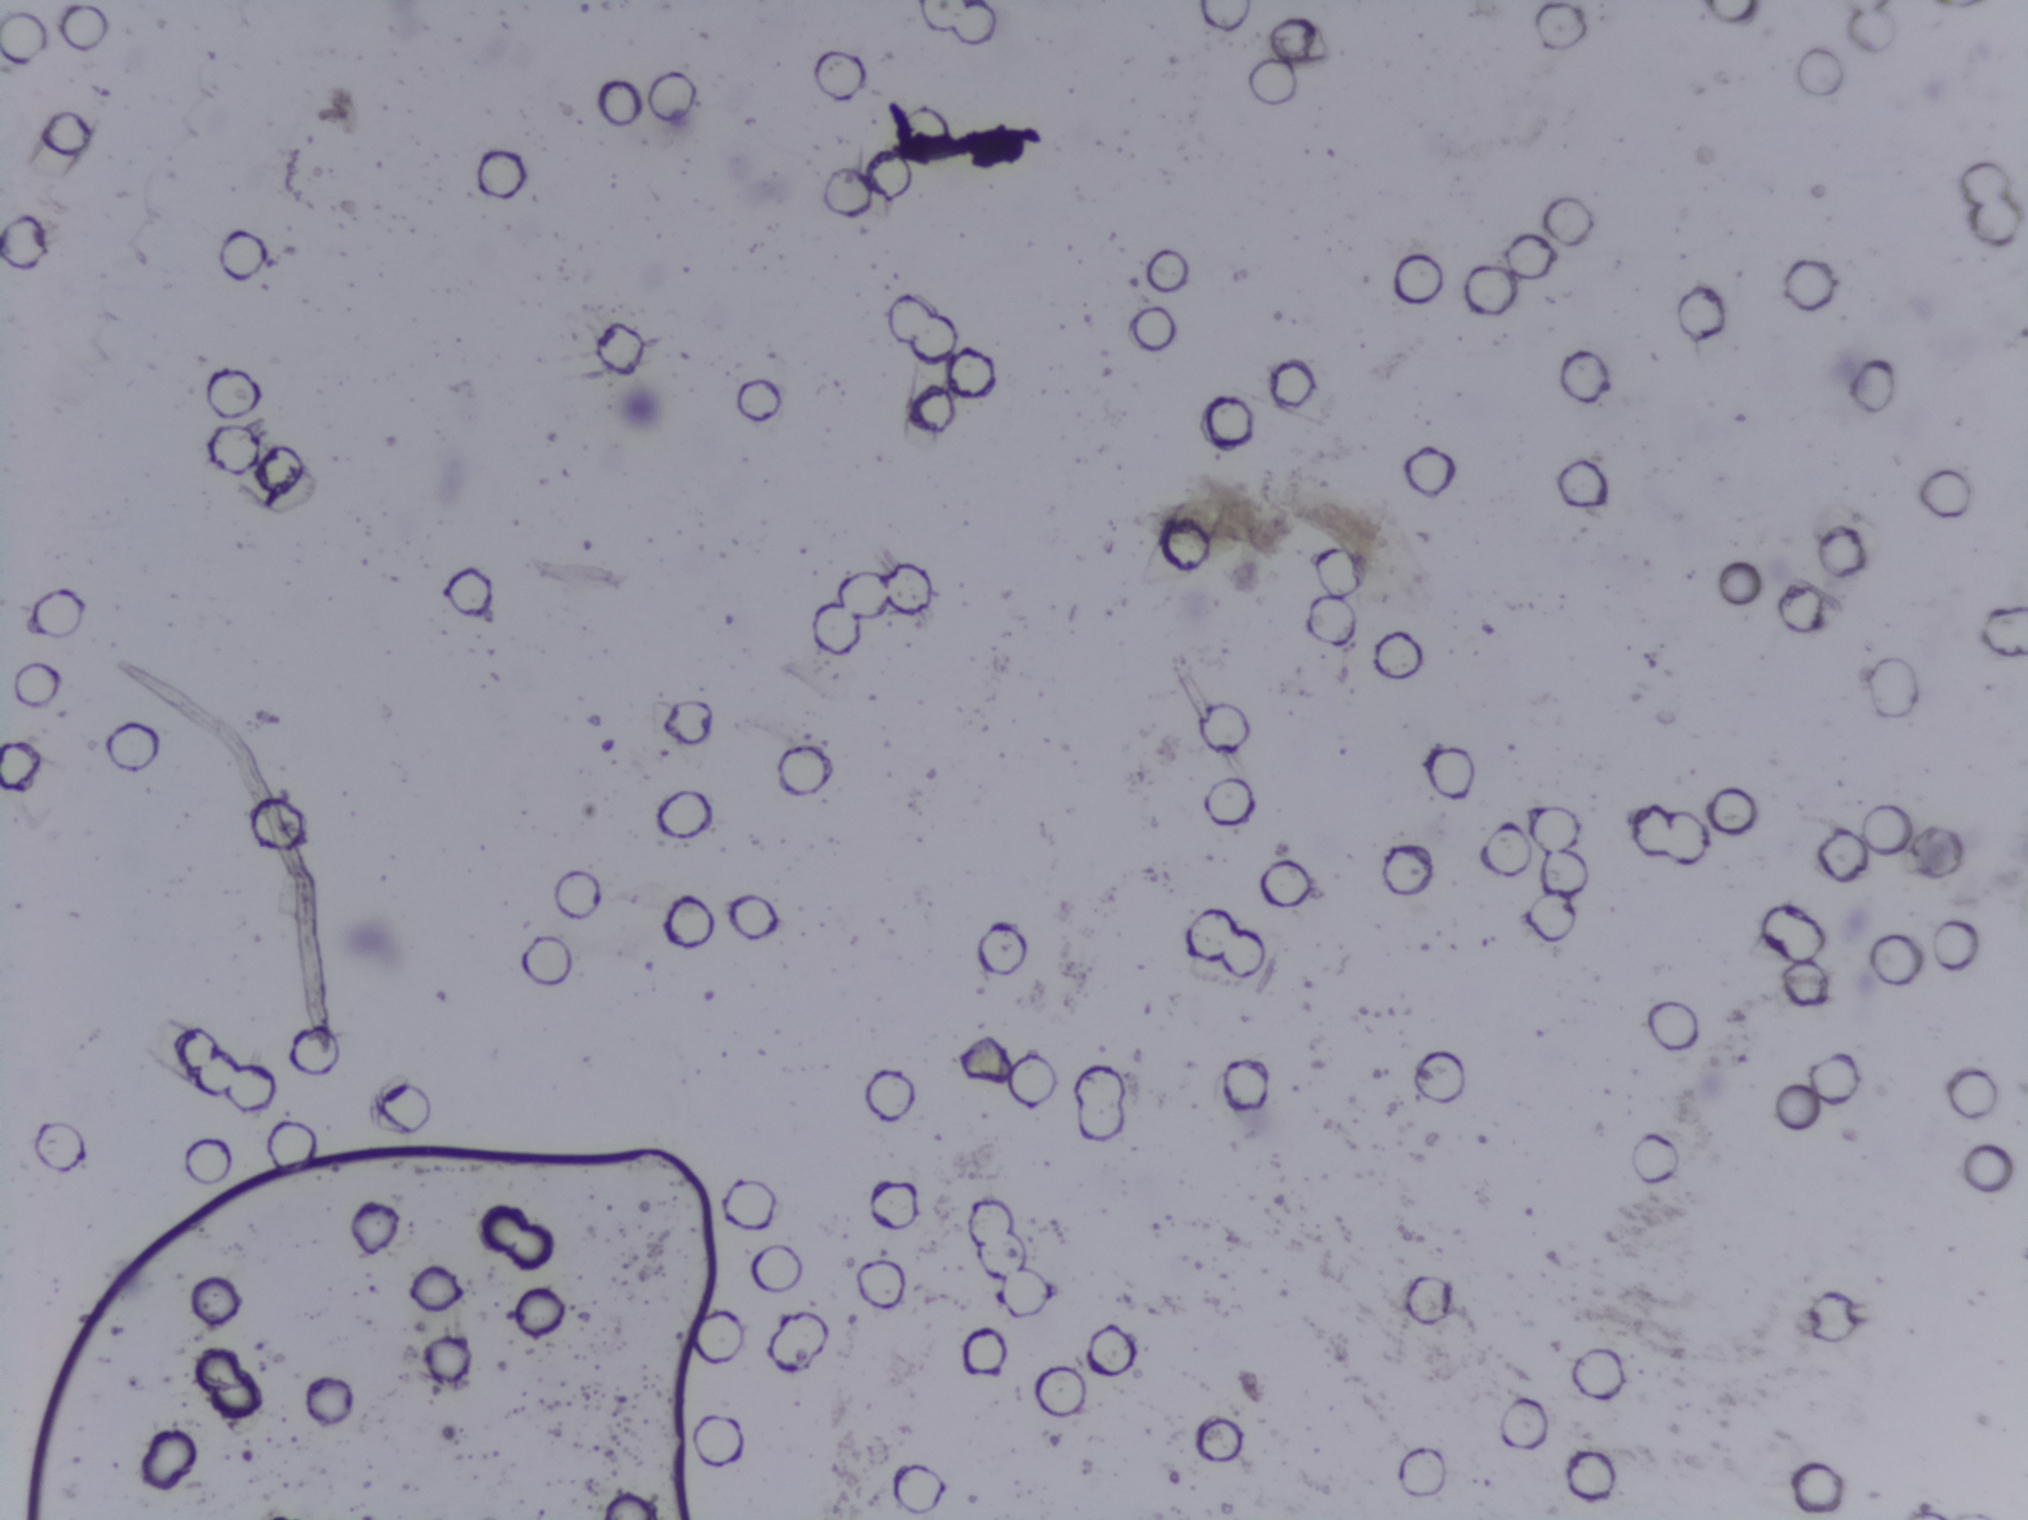
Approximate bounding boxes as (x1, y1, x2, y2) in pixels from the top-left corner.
Schistosoma eggs: none outlined.
Photomicrograph of a urine filtration membrane, 4× objective. The image covers about 1.5 × 1.1 mm of the membrane.